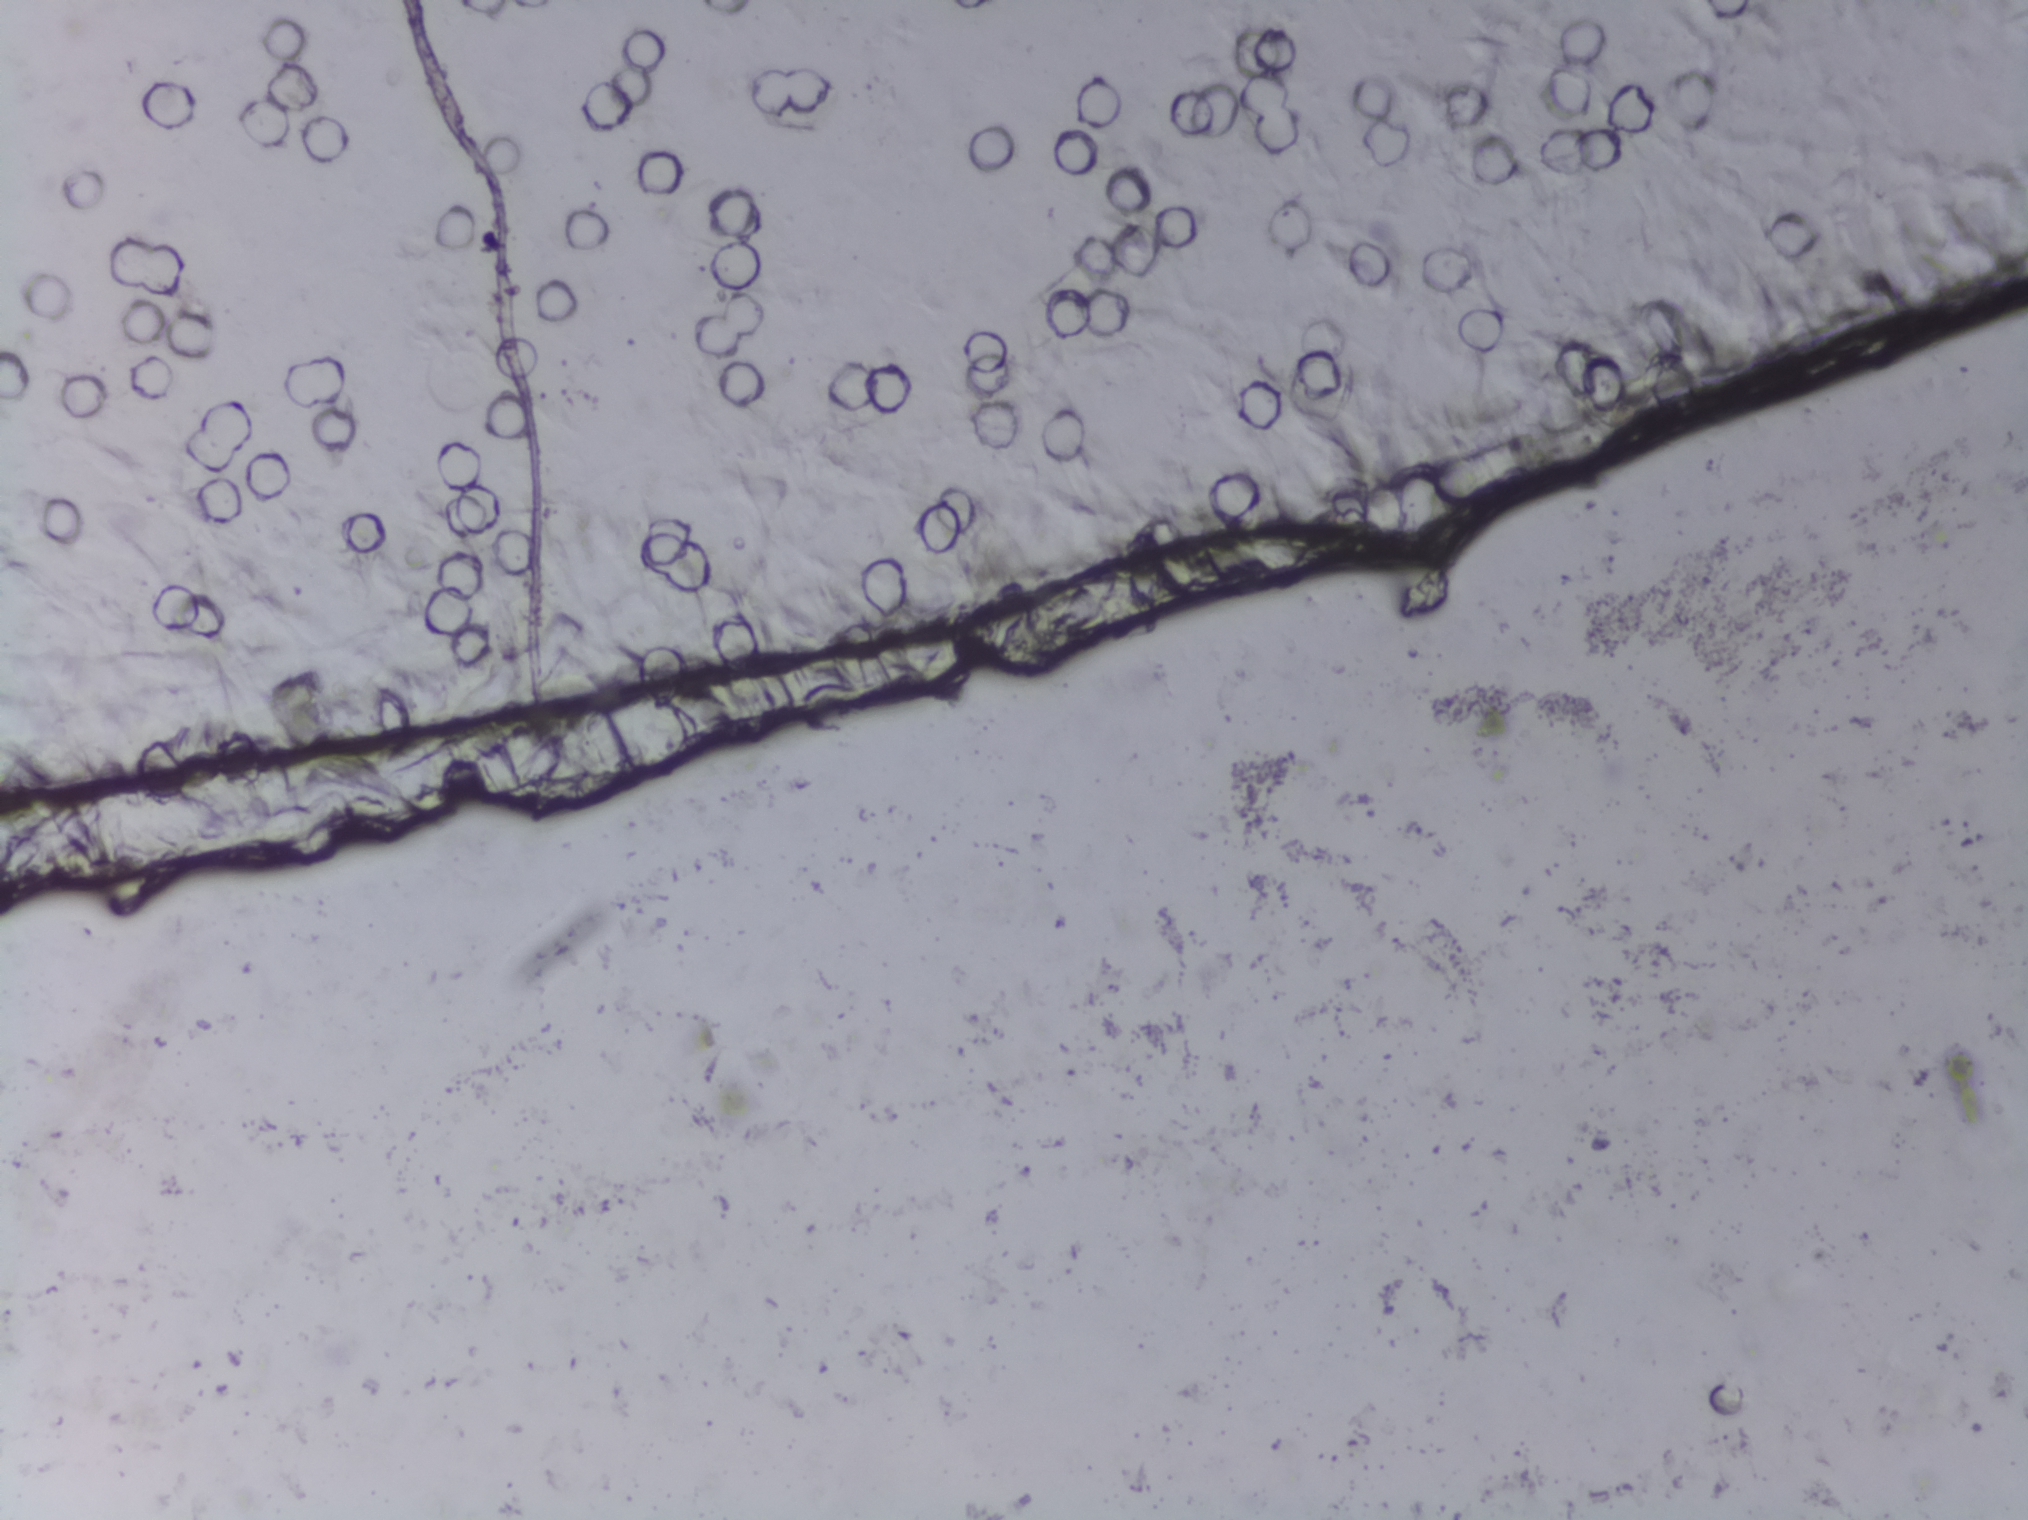
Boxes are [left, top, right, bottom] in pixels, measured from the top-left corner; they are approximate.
No Schistosoma egg is outlined in this image's expert annotation.
Urine filtration membrane under a 4× objective, photographed by an automated digital microscope.